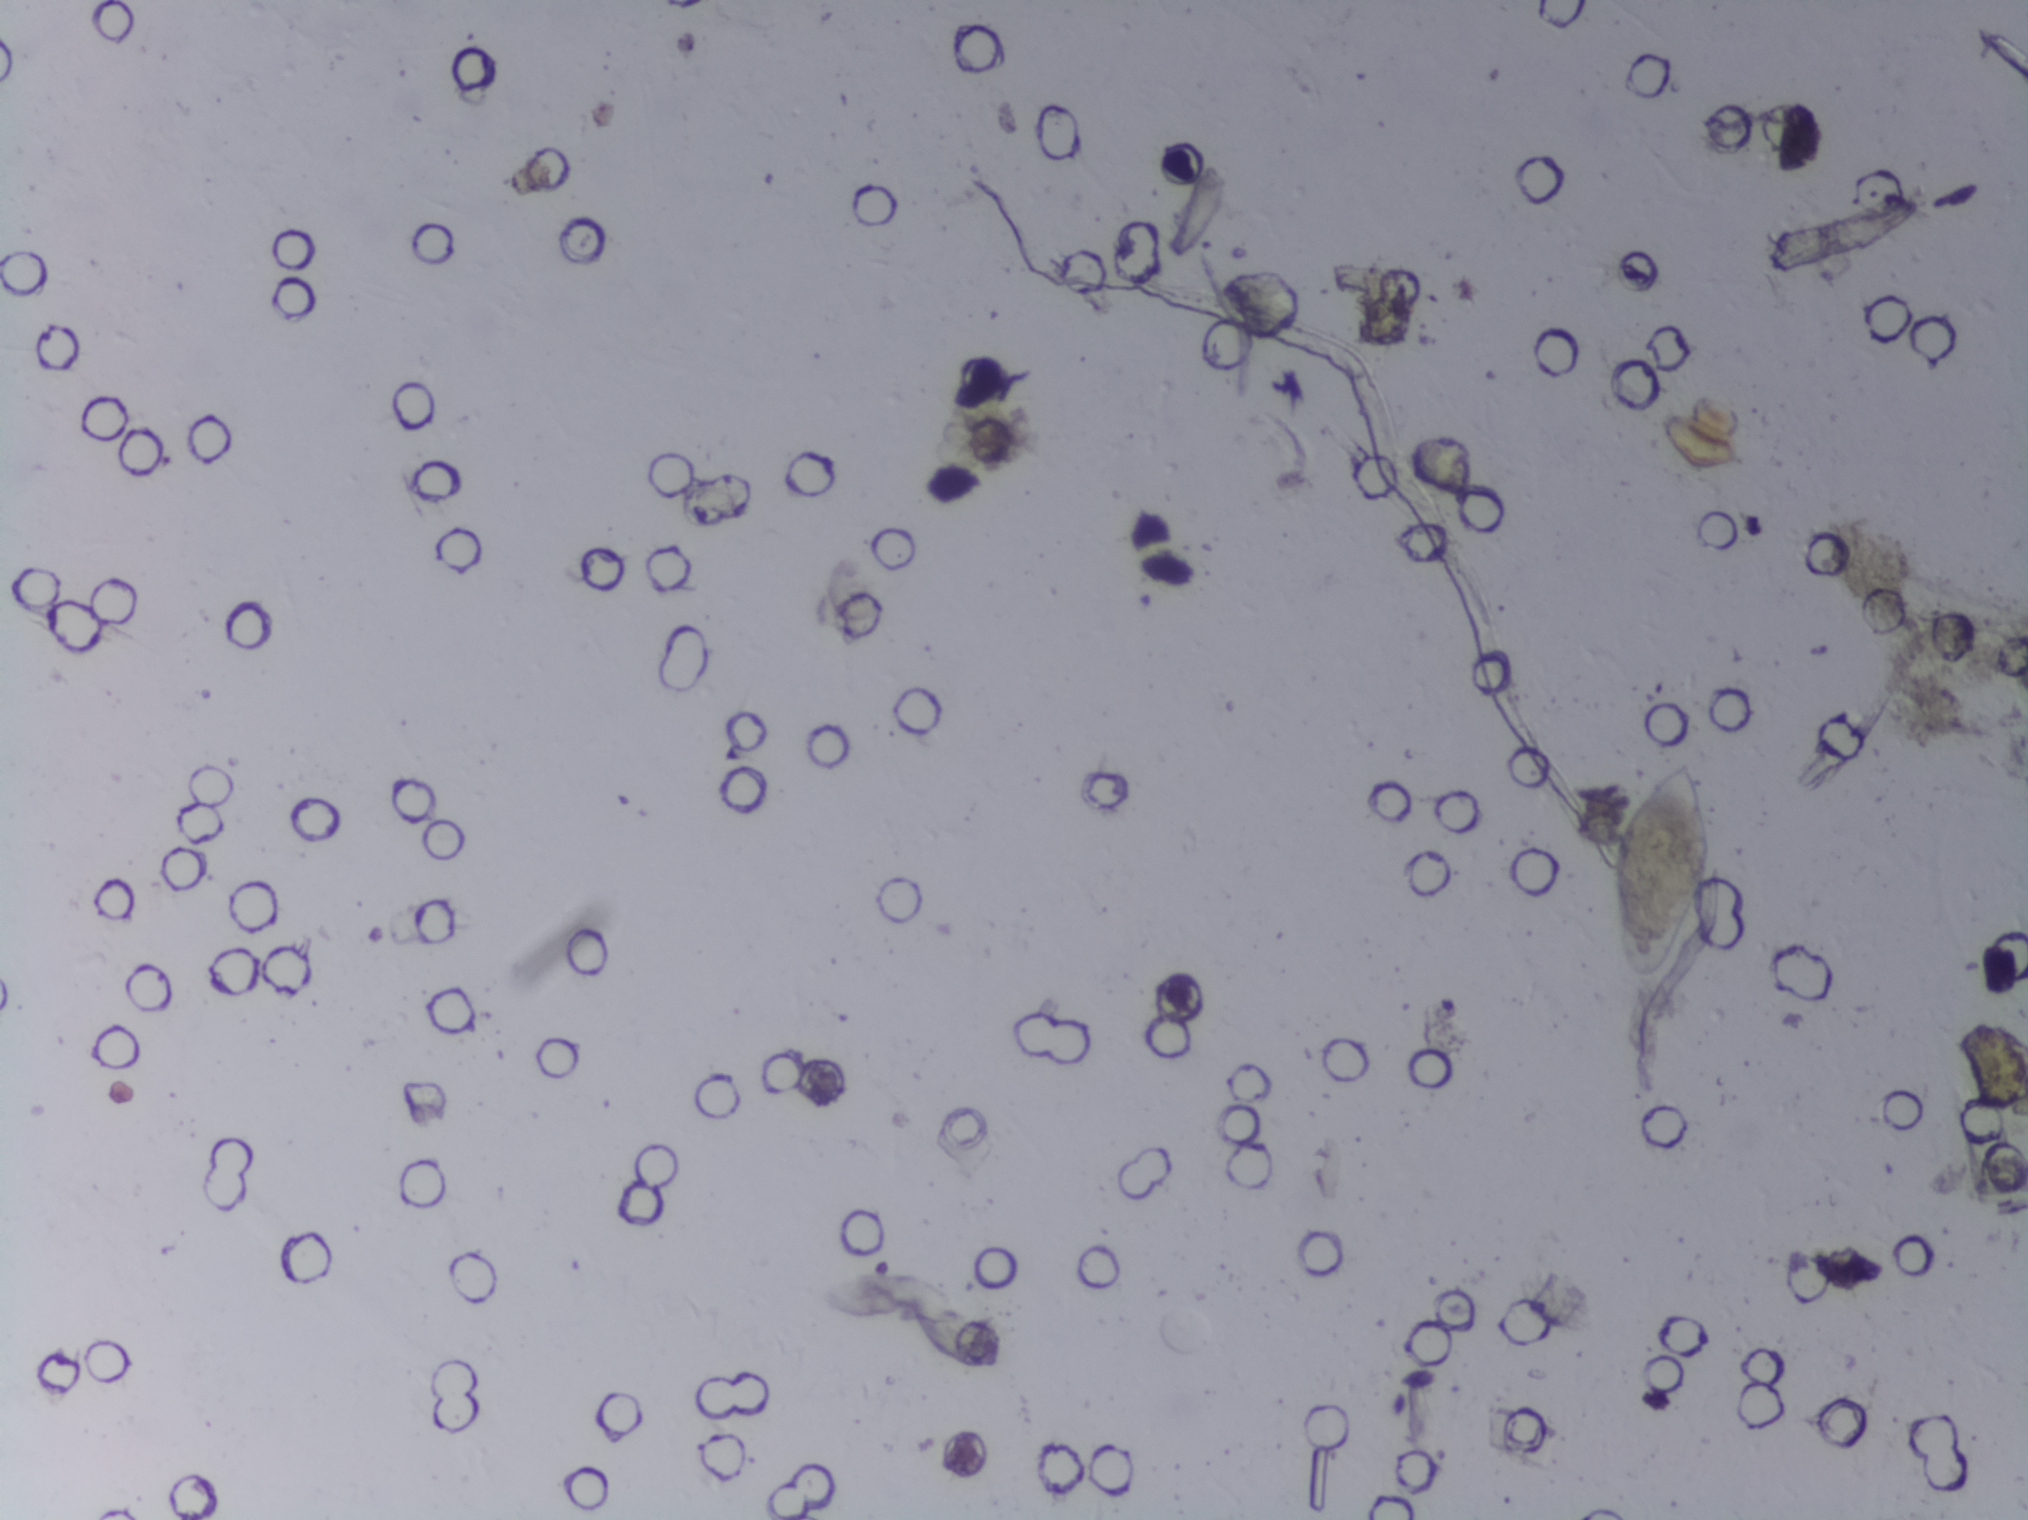
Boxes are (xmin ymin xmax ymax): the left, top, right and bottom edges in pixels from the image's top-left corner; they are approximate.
The expert annotation outlines Schistosoma eggs at (xmin=1608 ymin=759 xmax=1714 ymax=987). Eggs that touch can end up inside the same outlined area. Any one outlined egg may, rarely, be S. mansoni rather than S. haematobium.
Urine filter membrane photographed through a 4× microscope objective. Field of view: about 1.5 mm wide and 1.1 mm high.